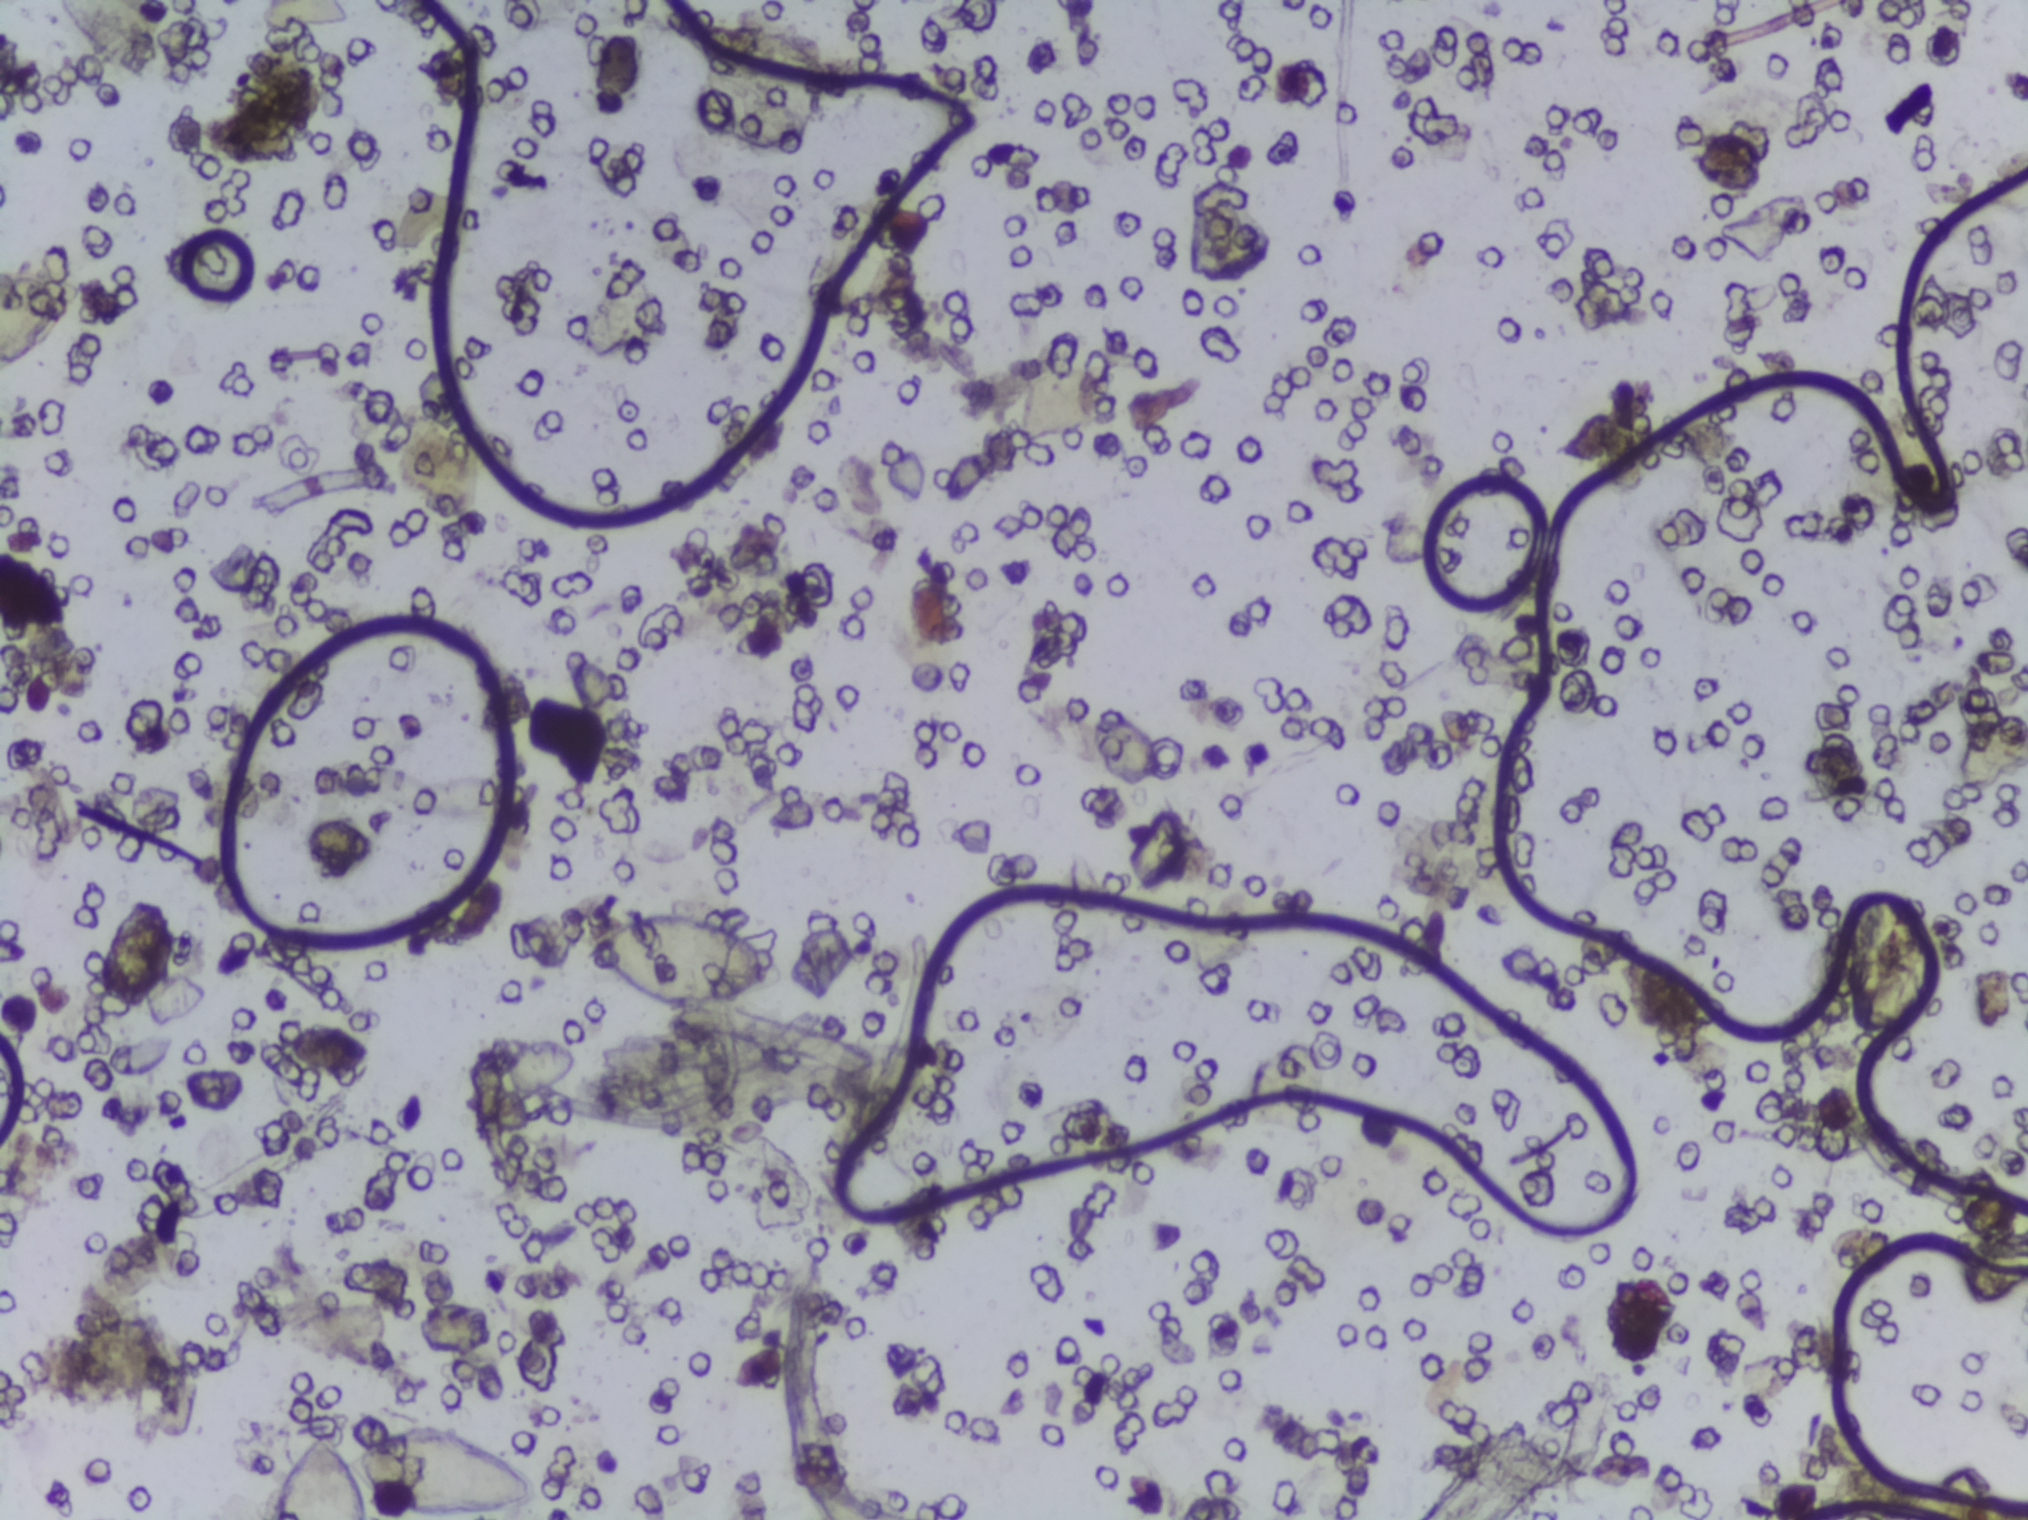
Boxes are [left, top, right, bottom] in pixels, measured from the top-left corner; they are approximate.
Five areas of this image are outlined as Schistosoma eggs, from left to right: [0, 269, 85, 369] (reaching the left edge of the frame); [60, 0, 188, 80] (reaching the top edge of the frame); [266, 1424, 543, 1519] (reaching the bottom edge of the frame); [578, 911, 793, 1009]; [807, 185, 910, 320]. An outlined area can hold more than one egg.
Photomicrograph of a urine filtration membrane, 4× objective.